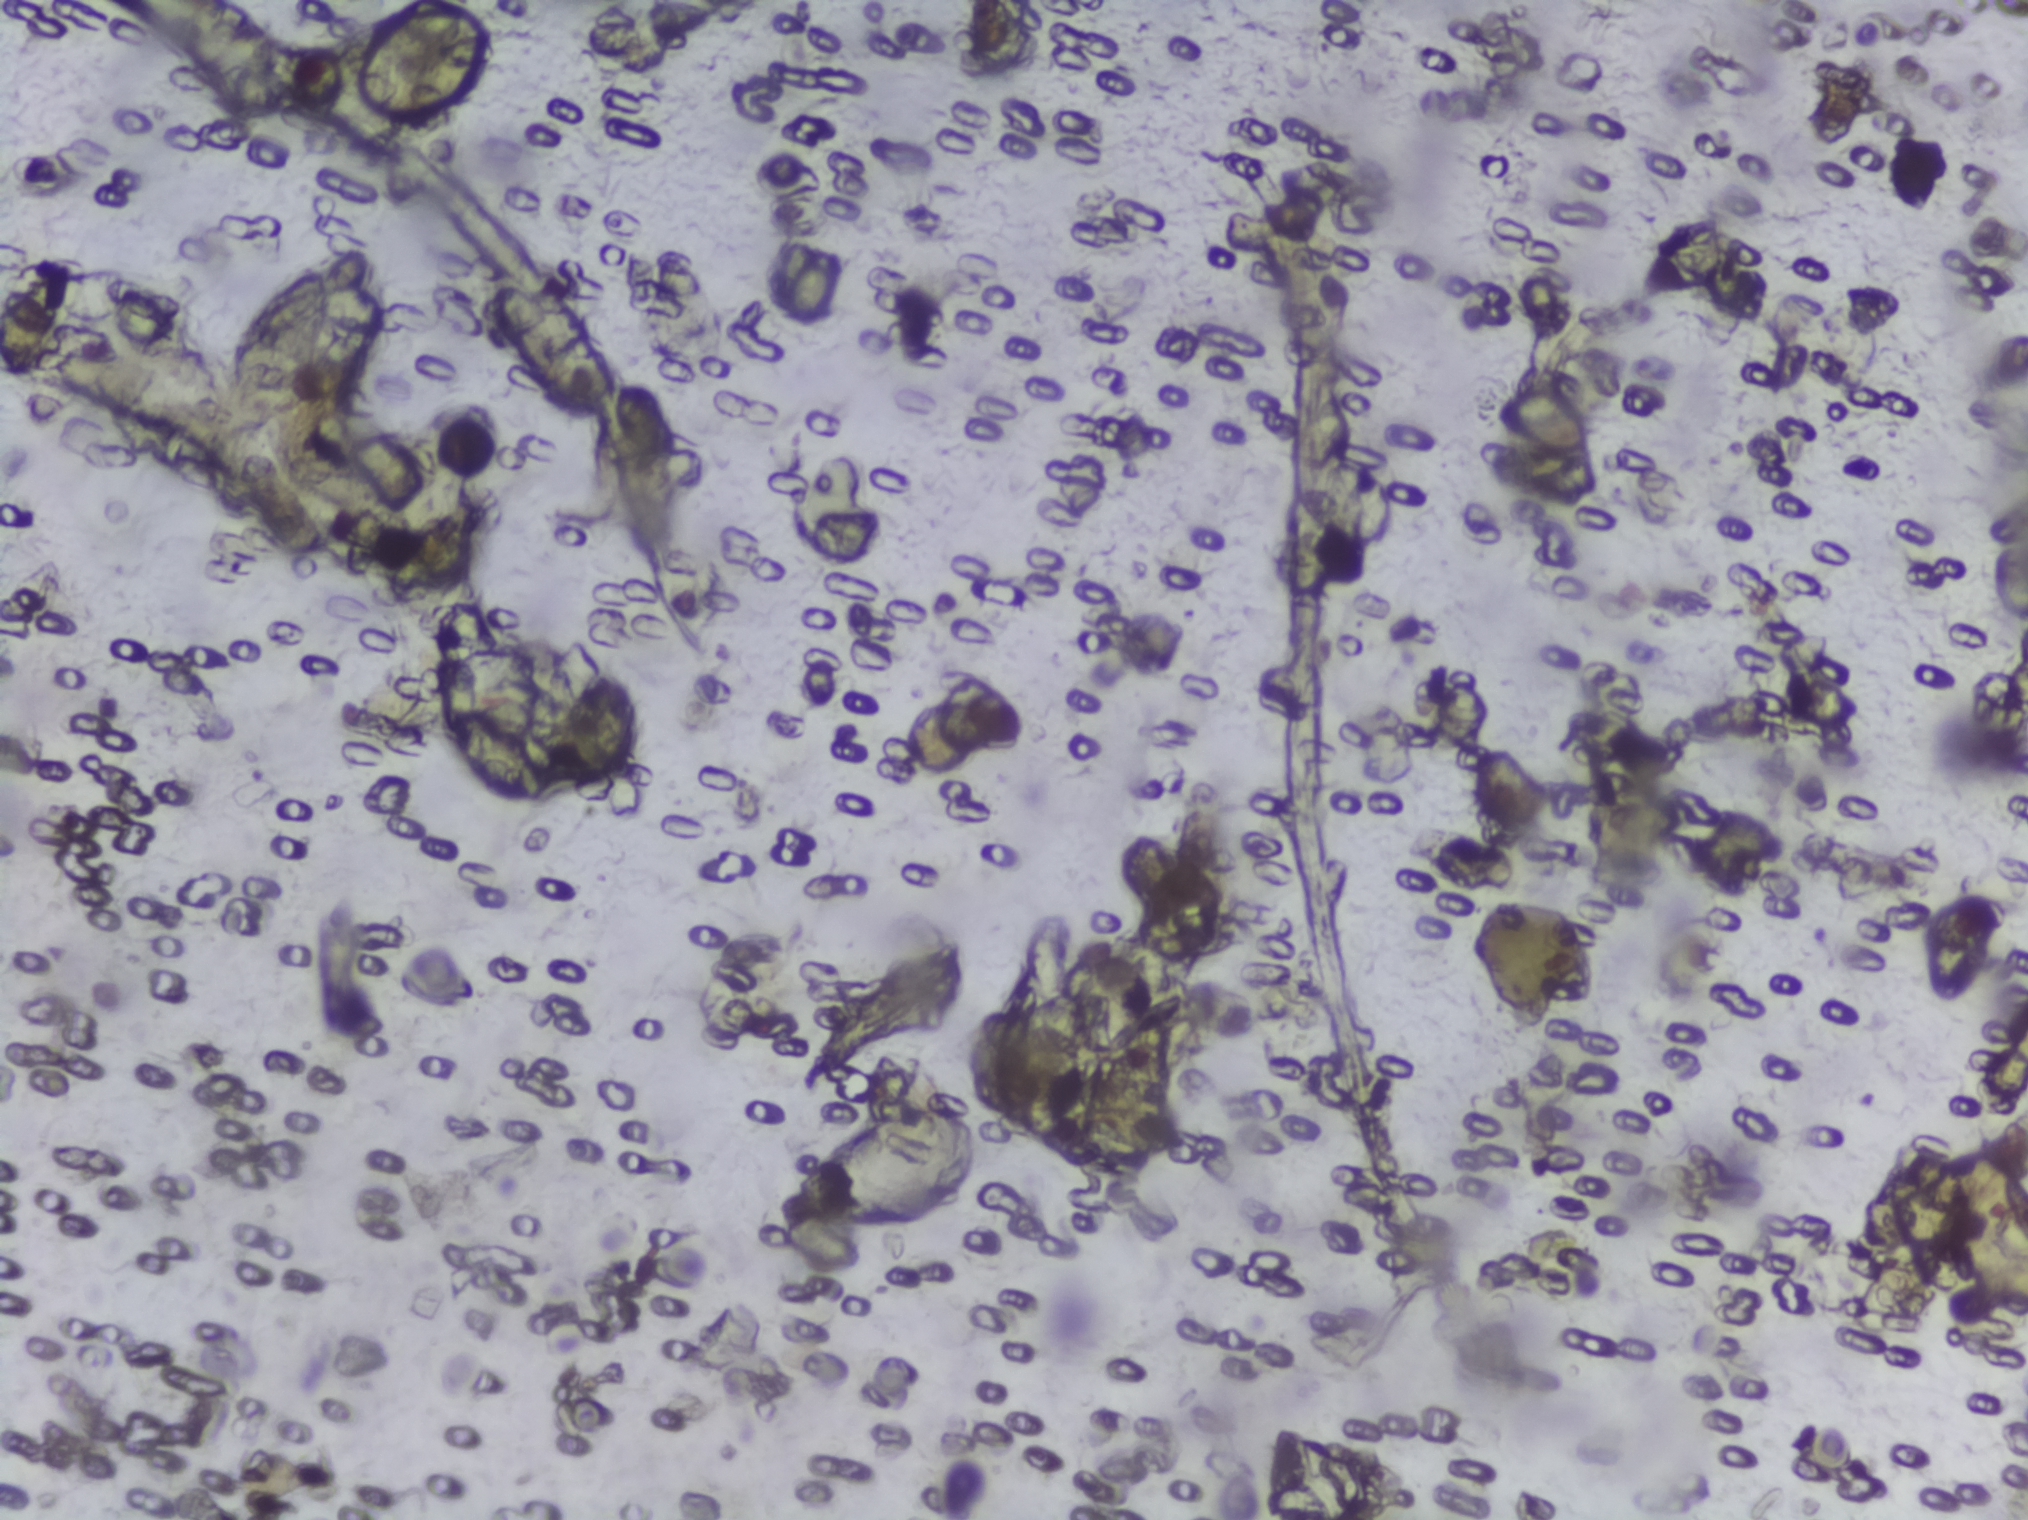
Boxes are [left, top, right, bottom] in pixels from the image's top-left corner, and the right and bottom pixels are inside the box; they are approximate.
{"schistosoma_egg_areas_xyxy_px": [[230, 265, 332, 417], [434, 651, 534, 800], [491, 283, 615, 410]]}
A single outlined area may contain several eggs.
Photograph from an automated digital microscope: urine filter membrane, 4× objective.